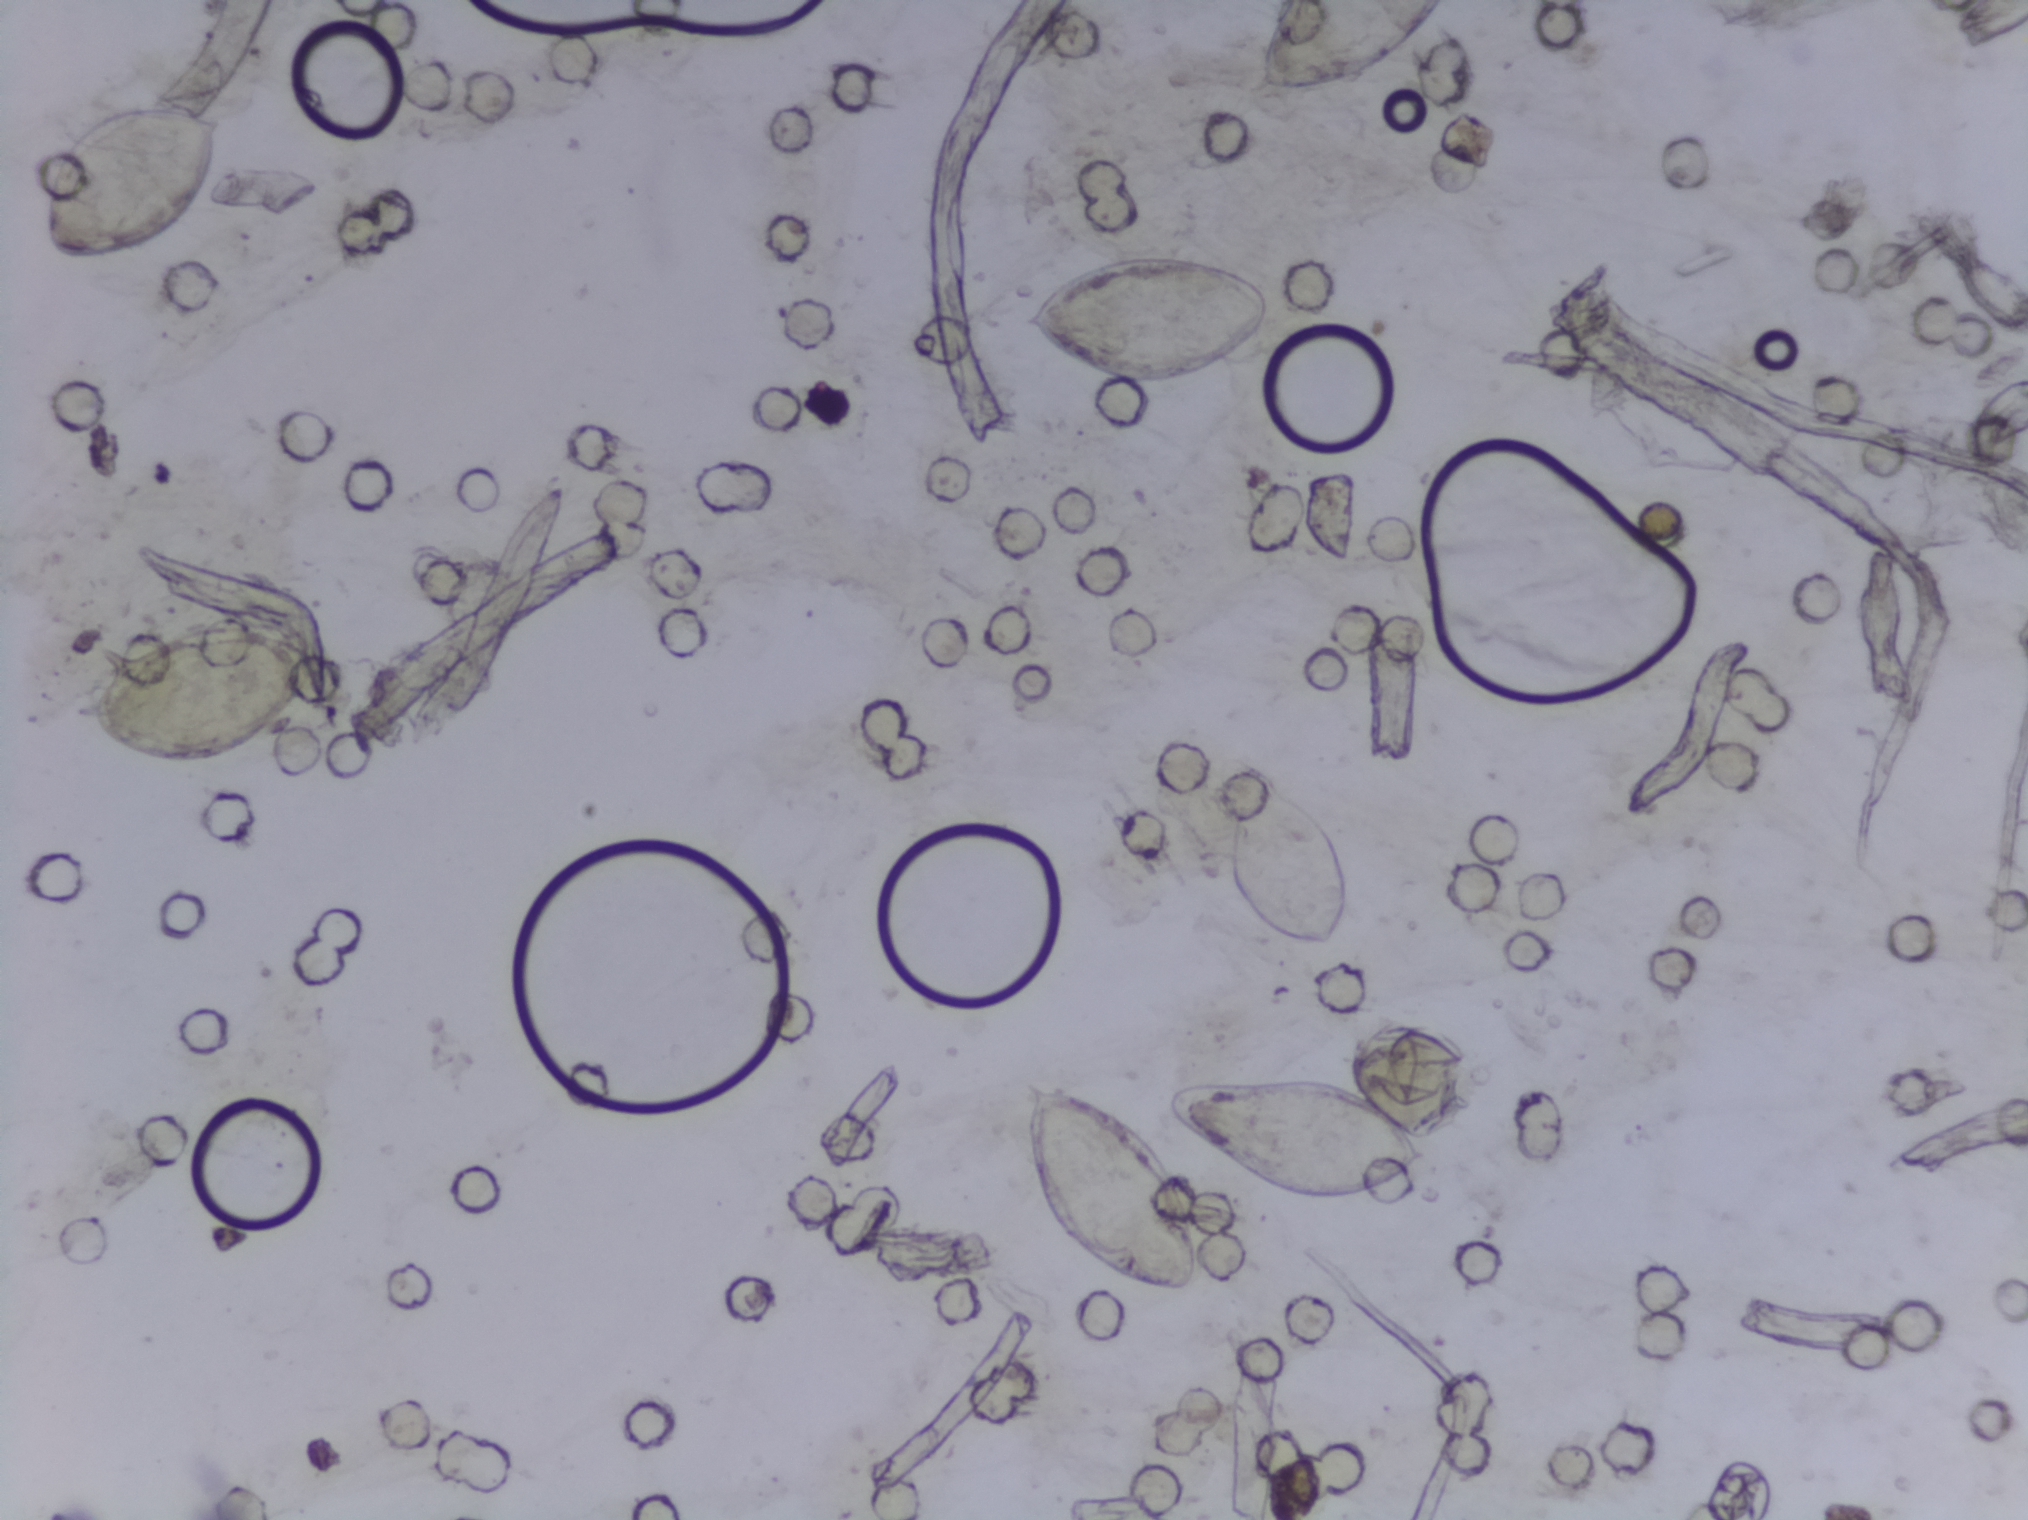
Urine filter membrane photographed through a 4× microscope objective.
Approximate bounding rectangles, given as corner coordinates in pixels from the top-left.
Areas outlined as Schistosoma eggs, left to right:
1. (x1=41, y1=101, x2=224, y2=265)
2. (x1=62, y1=619, x2=320, y2=764)
3. (x1=1007, y1=1075, x2=1208, y2=1302)
4. (x1=1019, y1=245, x2=1277, y2=395)
5. (x1=1149, y1=1063, x2=1433, y2=1208)
6. (x1=1216, y1=765, x2=1352, y2=954)
7. (x1=1247, y1=0, x2=1448, y2=95) (reaching the top edge of the frame)
A single outlined area may contain several eggs.